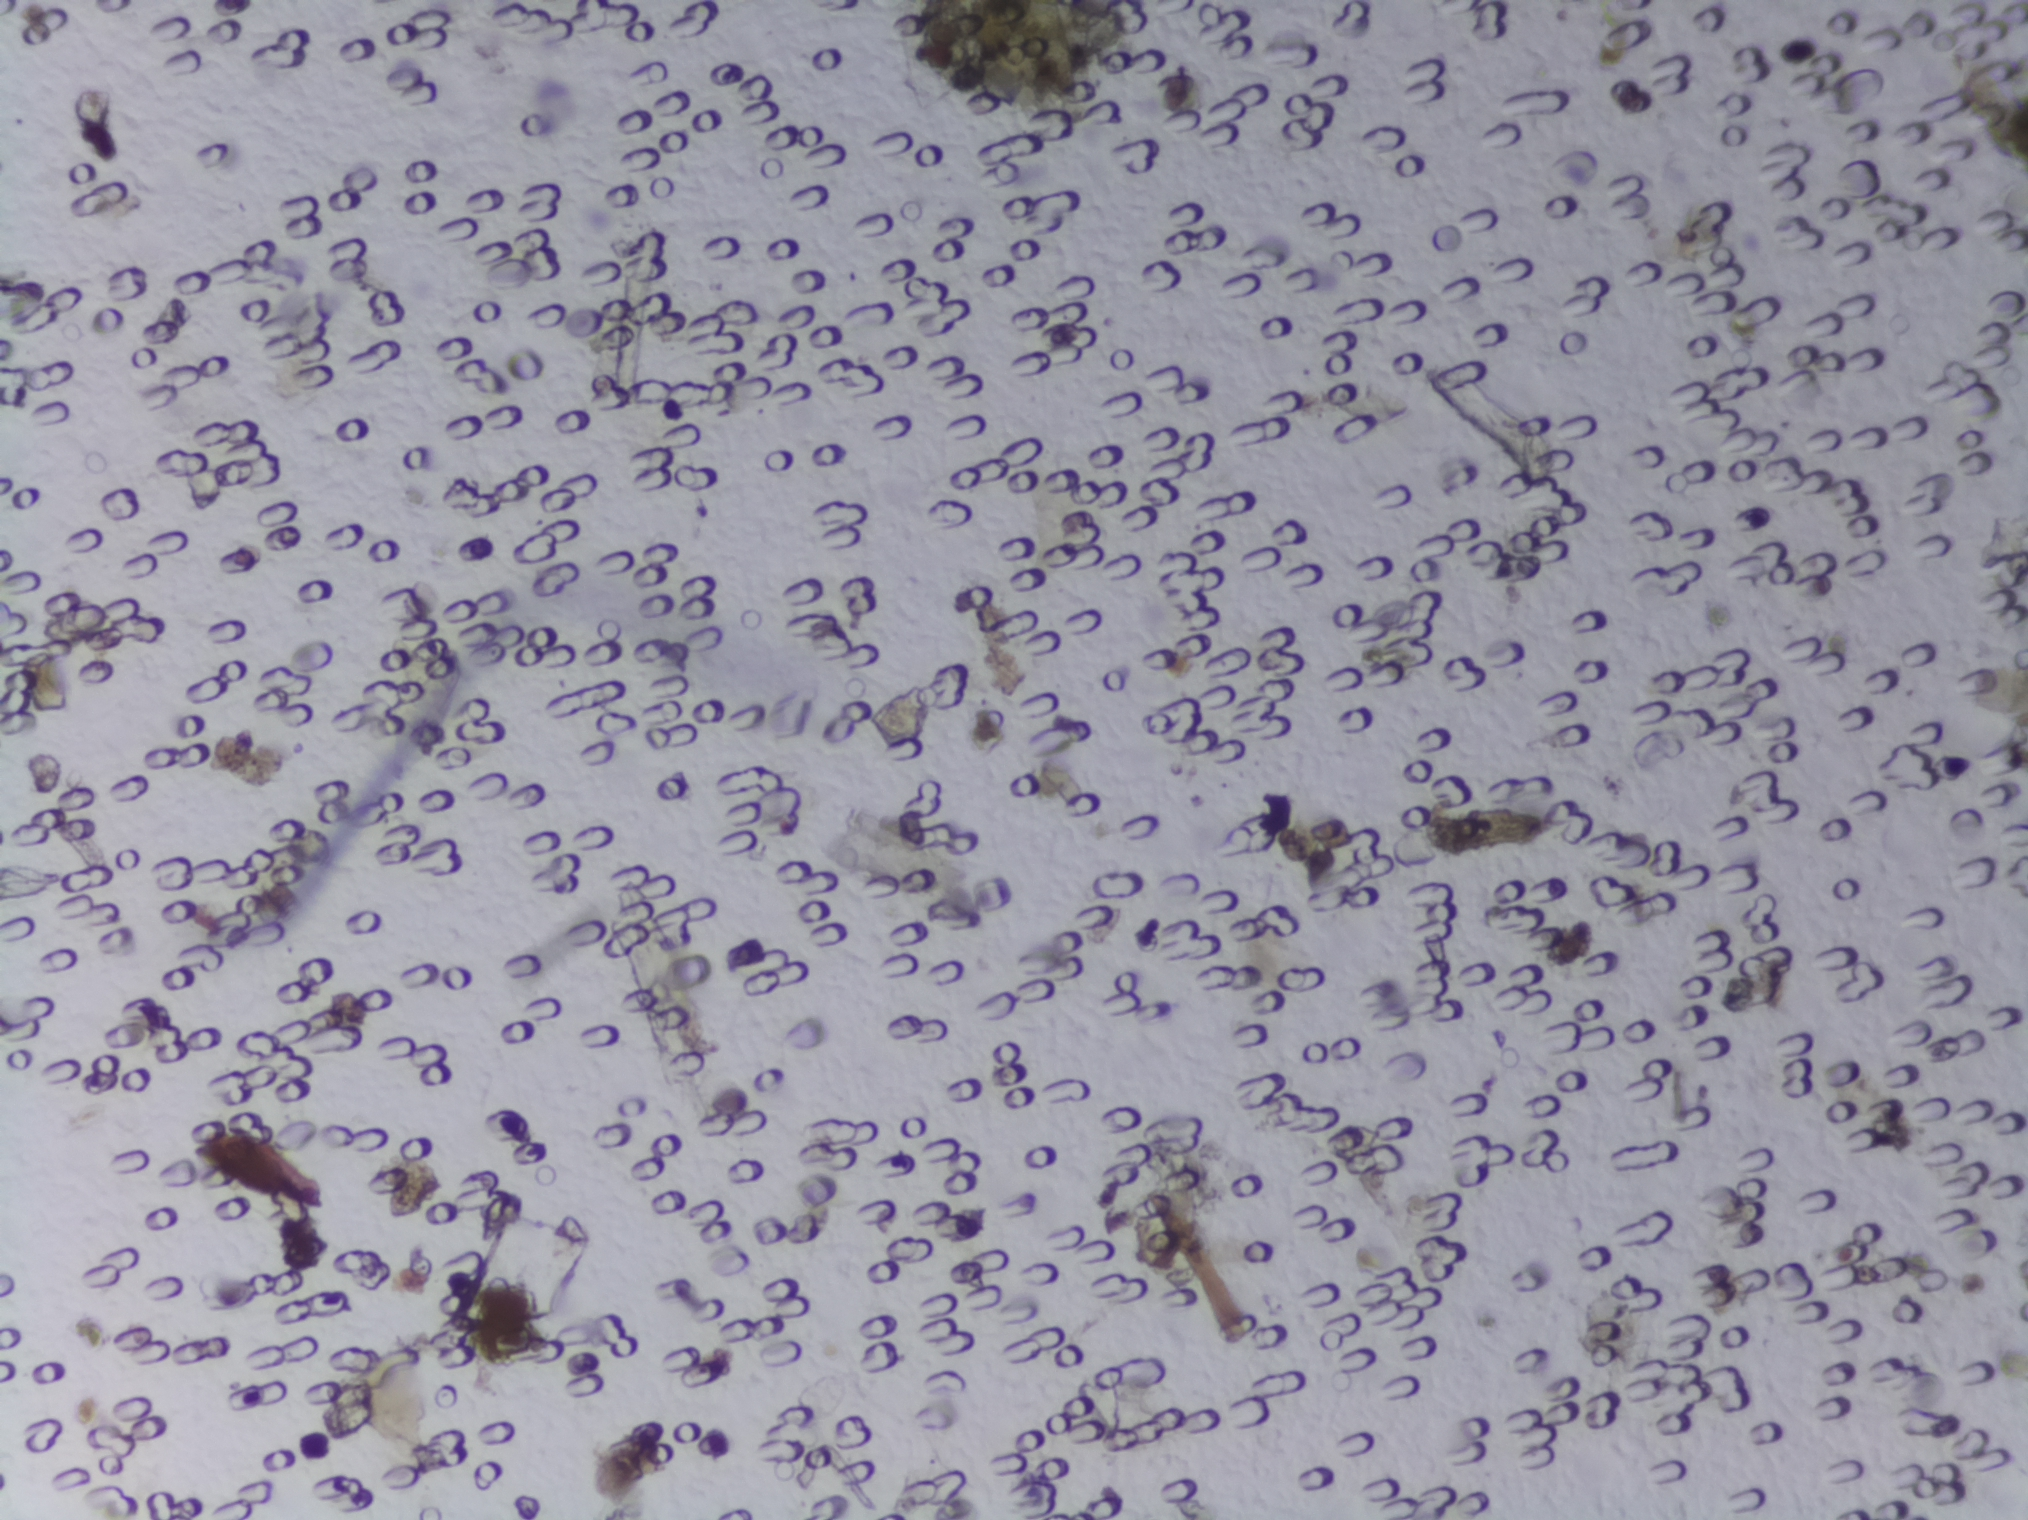
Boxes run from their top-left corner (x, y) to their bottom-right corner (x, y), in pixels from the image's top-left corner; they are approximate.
No area of this image was outlined as a Schistosoma egg.
Photograph from an automated digital microscope: urine filter membrane, 4× objective. Field of view: about 1.5 mm wide and 1.1 mm high.